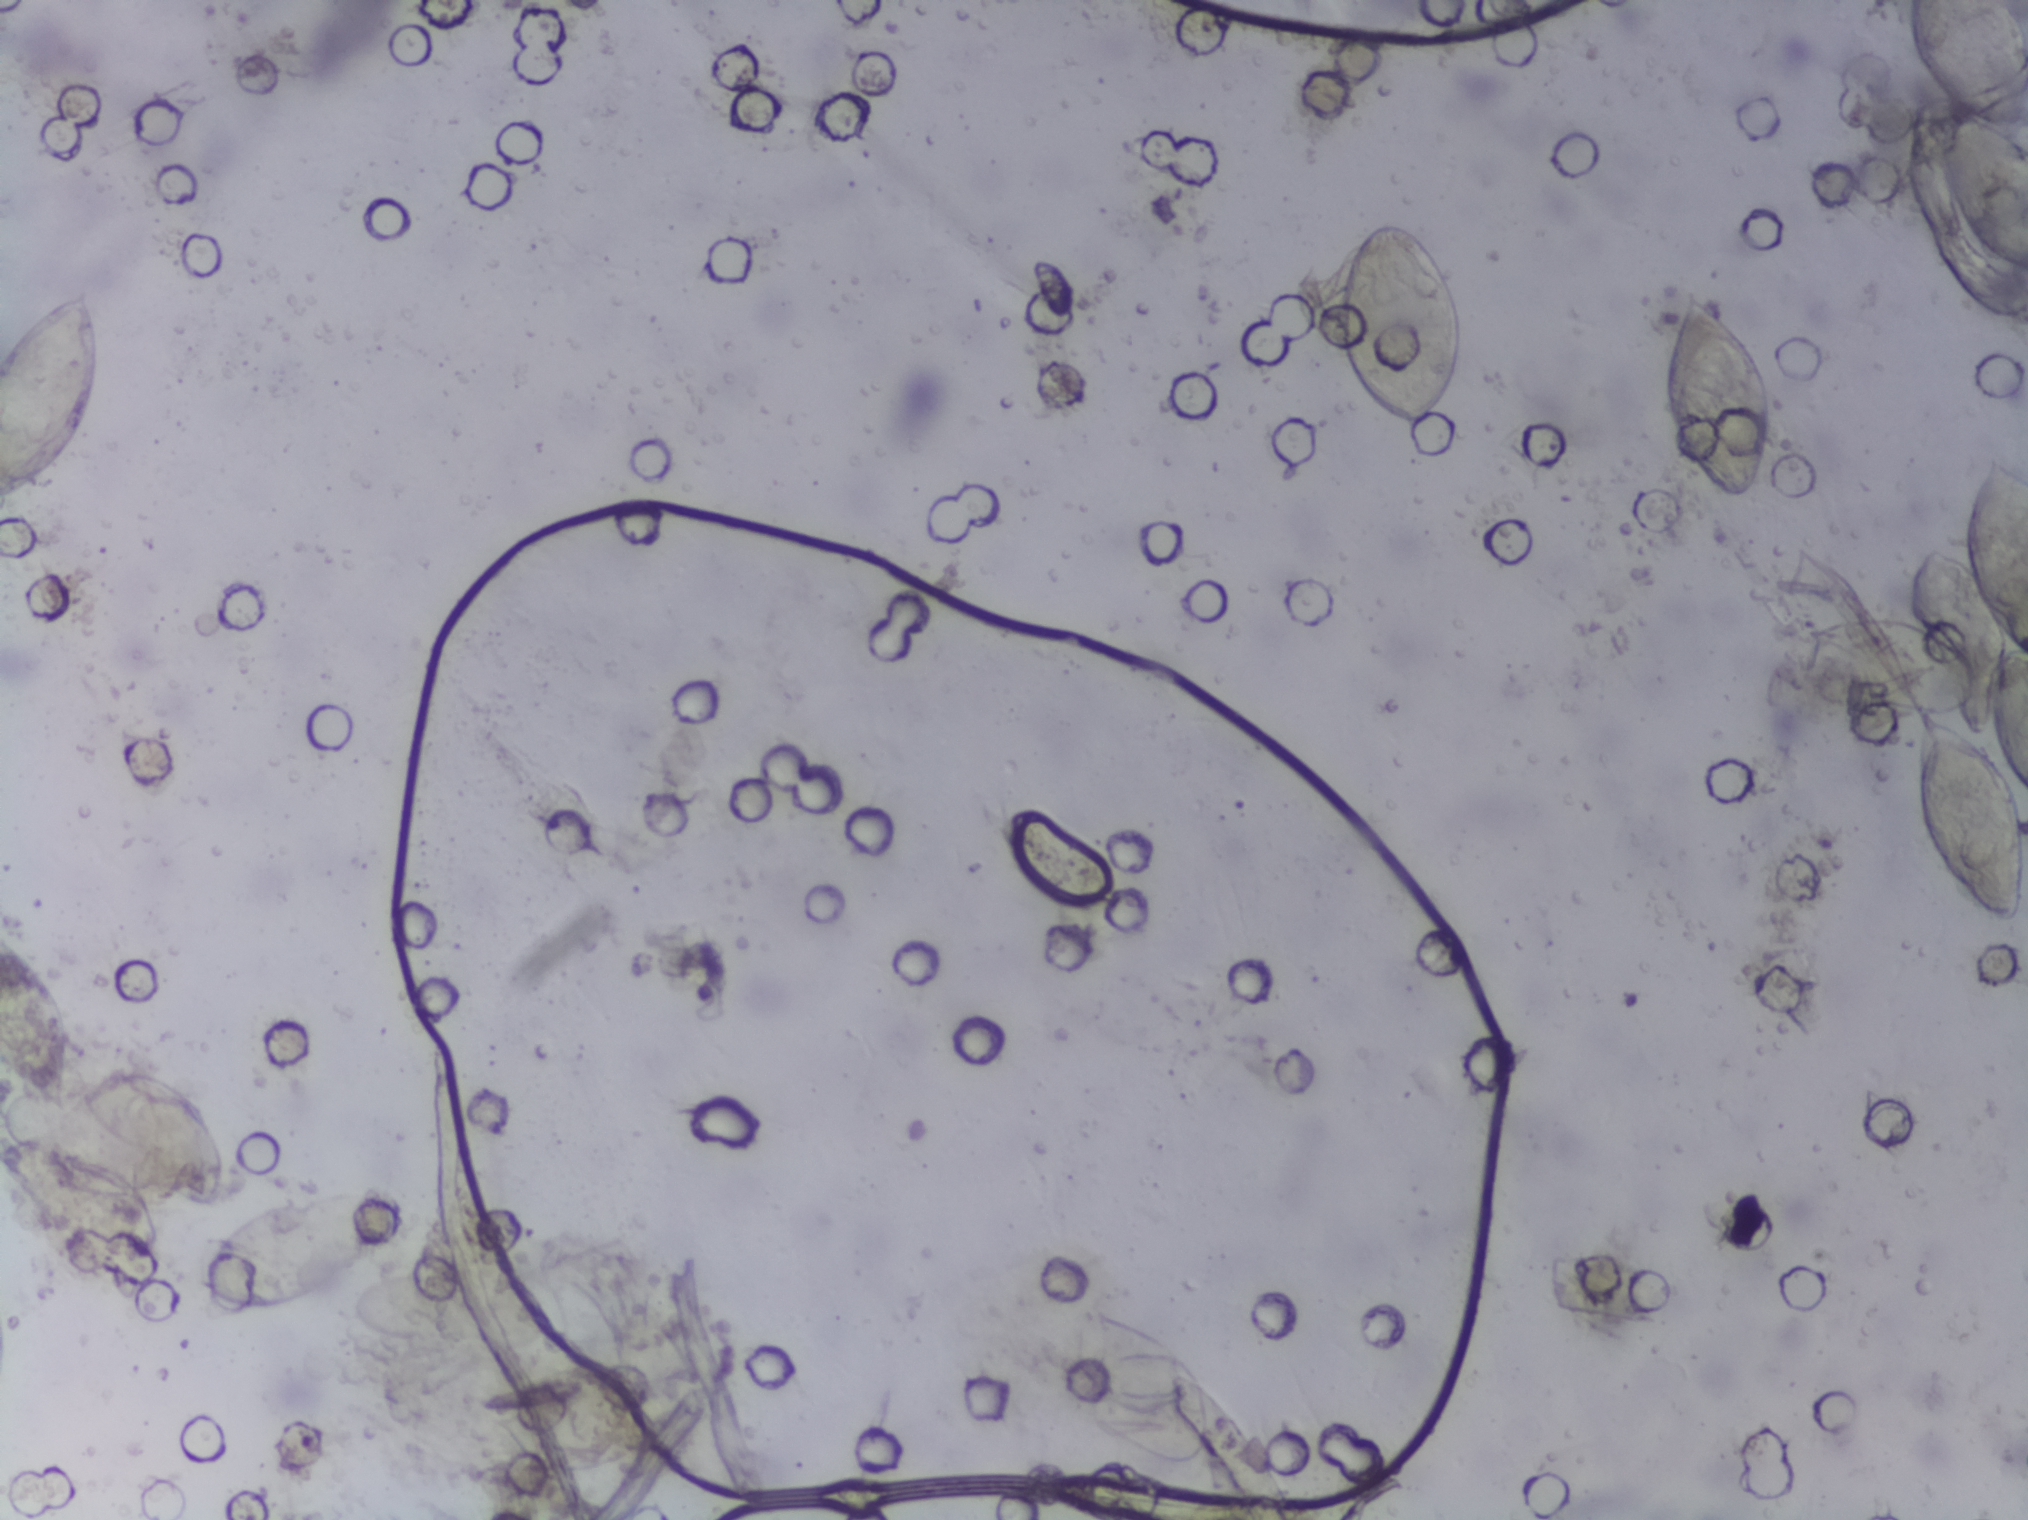
Urine filter membrane photographed through a 4× microscope objective.
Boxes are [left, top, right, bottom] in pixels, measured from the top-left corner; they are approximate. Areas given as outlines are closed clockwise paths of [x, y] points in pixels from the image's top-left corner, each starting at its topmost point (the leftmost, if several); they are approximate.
Ten areas of this image are outlined as Schistosoma eggs, from left to right: box [0, 286, 104, 501] (reaching the left edge of the frame); box [0, 928, 68, 1118] (reaching the left edge of the frame); box [0, 1133, 161, 1264] (reaching the left edge of the frame); box [82, 1063, 223, 1204]; box [197, 1192, 410, 1309]; box [1076, 1302, 1211, 1469]; box [1338, 220, 1465, 434]; box [1660, 288, 1776, 503]; outline [1989, 453], [2027, 471], [2027, 789], [2009, 779], [2009, 795], [2025, 816], [2027, 872], [2018, 911], [2006, 925], [1975, 915], [1936, 865], [1914, 793], [1912, 725], [1918, 714], [1838, 694], [1815, 677], [1795, 646], [1795, 634], [1816, 621], [1861, 615], [1907, 620], [1906, 595], [1927, 540], [1951, 542], [1966, 555], [1967, 492], [1978, 462] (a cluster of eggs; reaching the right edge of the frame); box [1906, 0, 2027, 275] (reaching the top and right edges of the frame). A single outlined area may contain several eggs.